Urine filter membrane photographed through a 4× microscope objective.
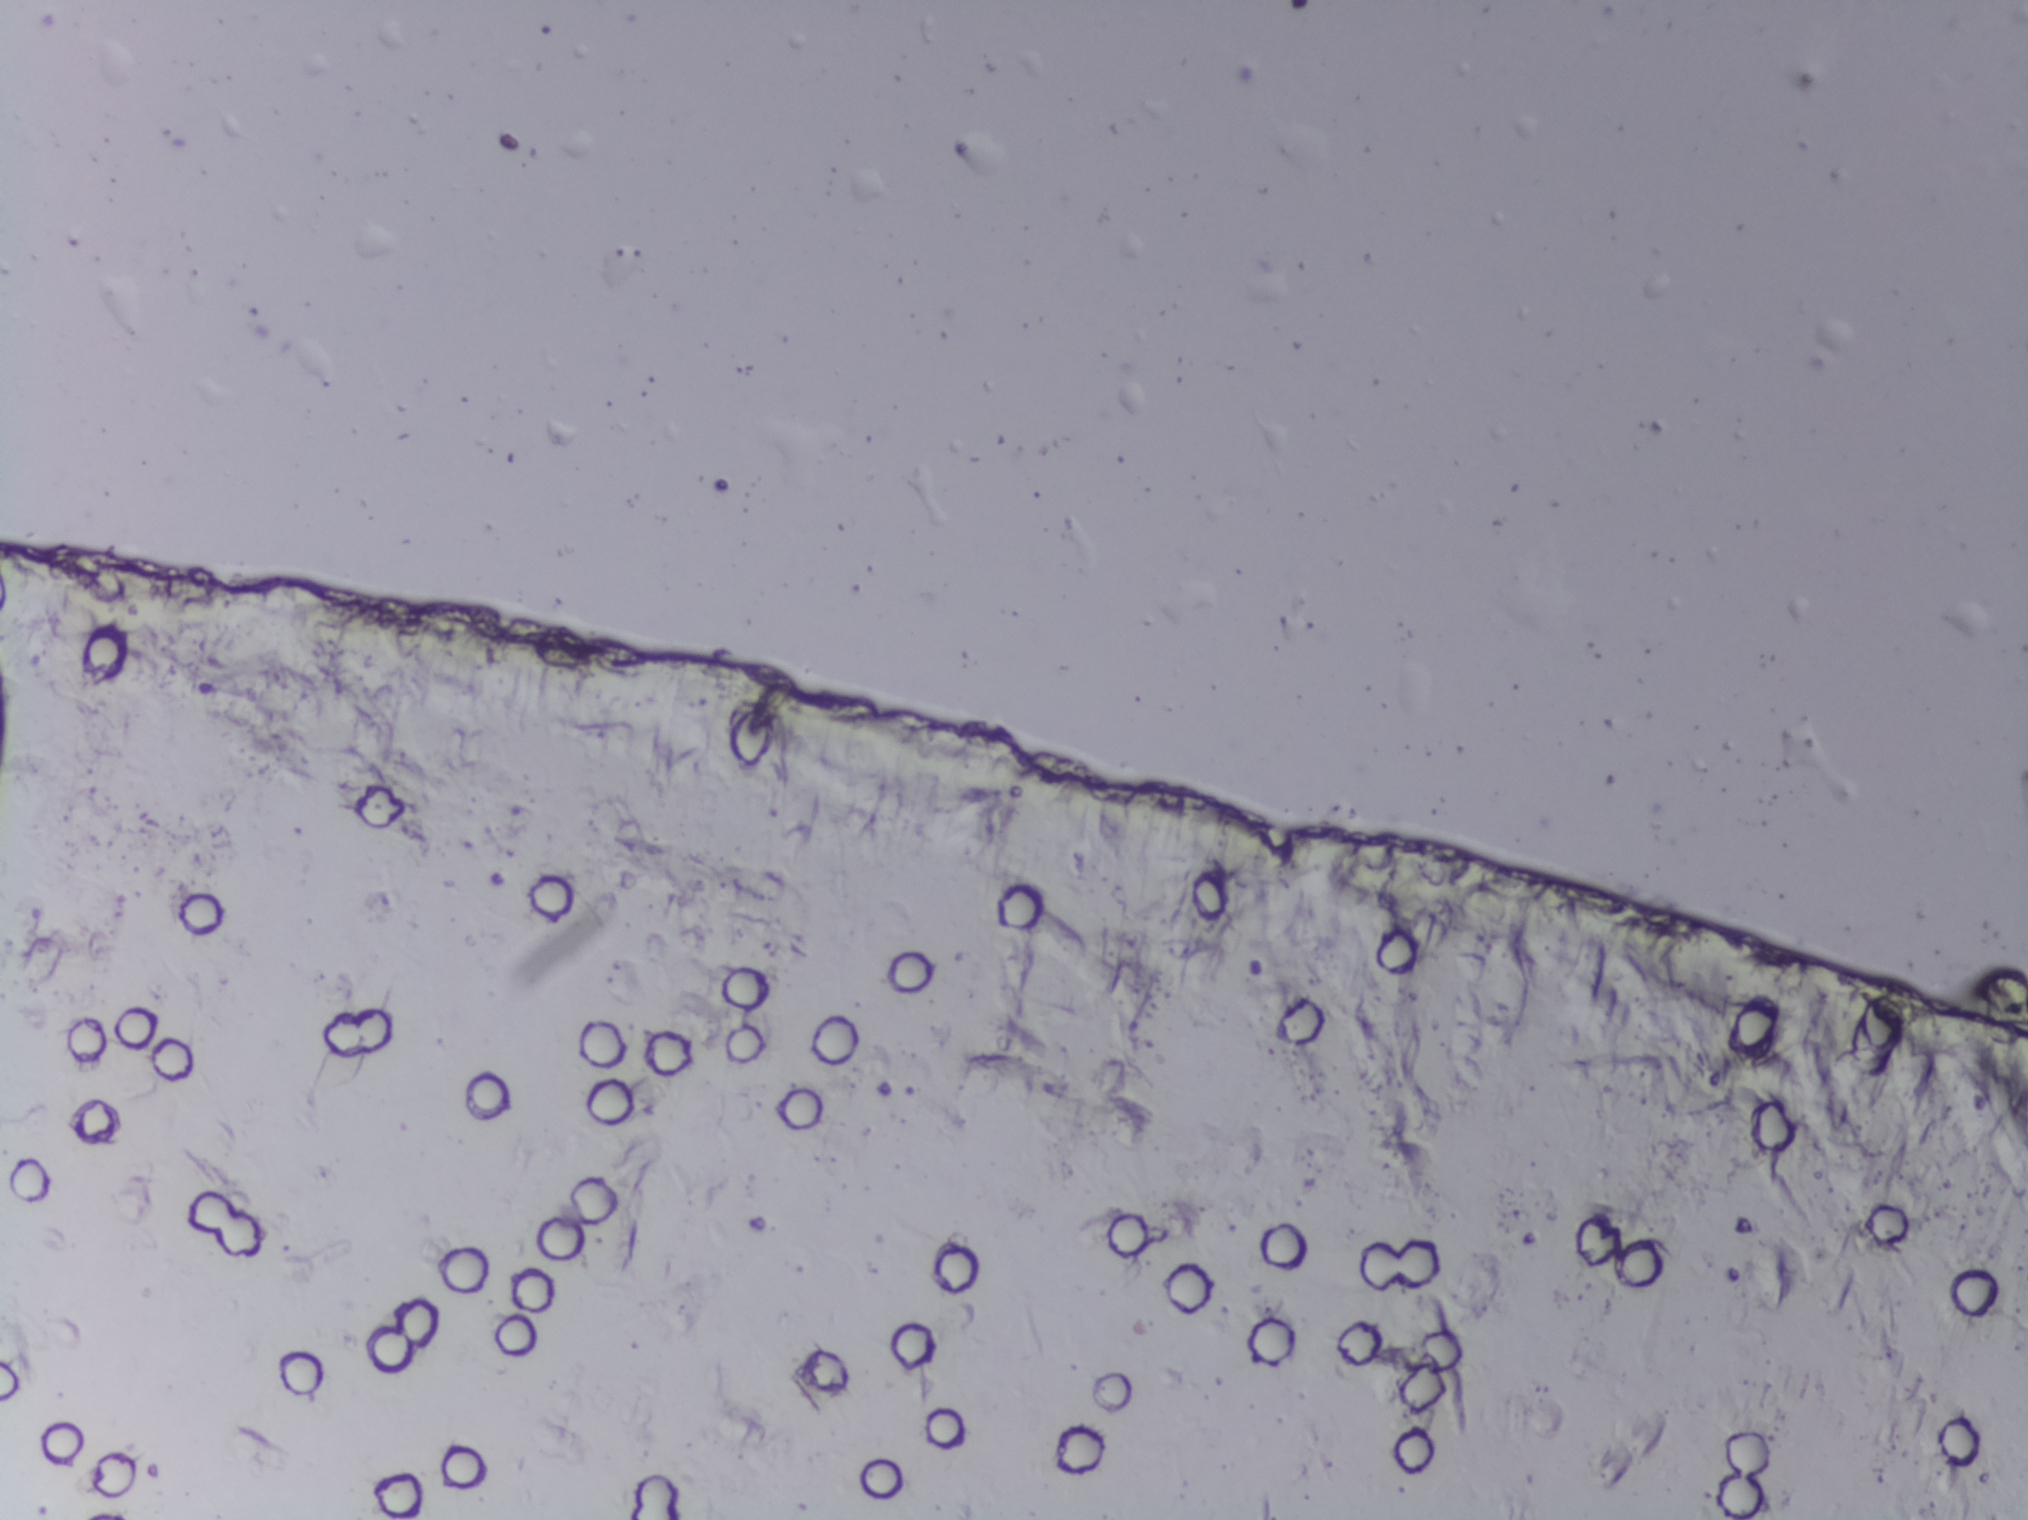
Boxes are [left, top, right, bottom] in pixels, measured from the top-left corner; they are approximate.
Schistosoma eggs: none outlined.